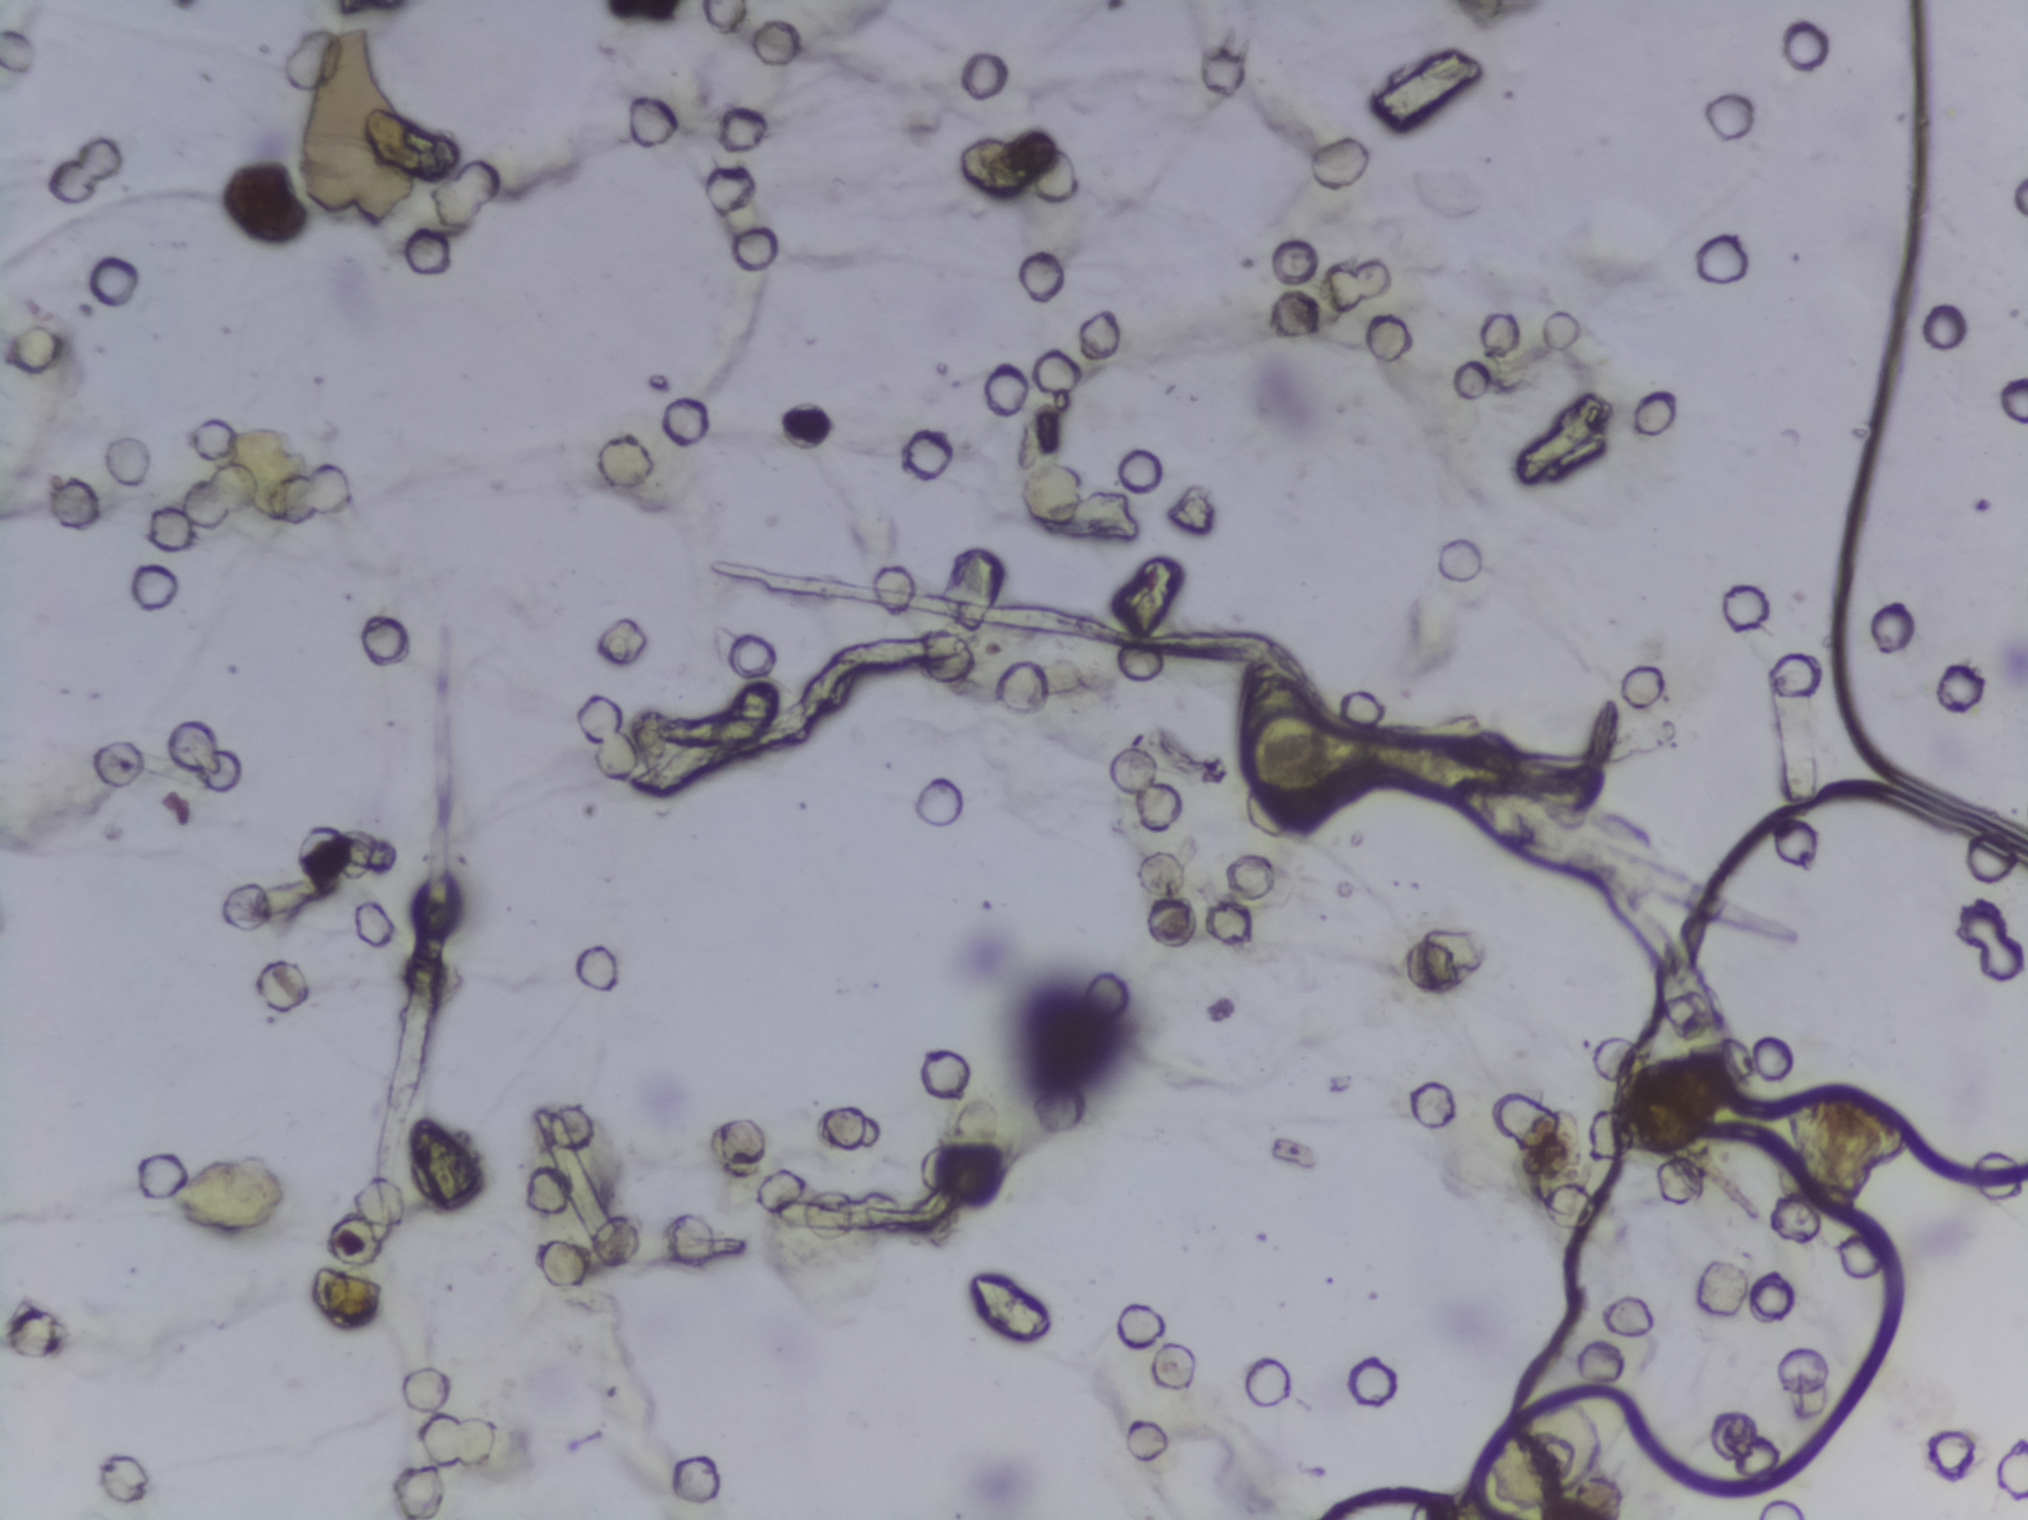
Microscope photograph (4× objective) of a membrane that a urine sample was filtered through. The image covers about 1.5 × 1.1 mm of the membrane.
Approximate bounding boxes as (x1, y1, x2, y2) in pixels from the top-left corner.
Schistosoma eggs are outlined in two areas of this image, listed from left to right: (1228, 647, 1331, 849) and (1474, 1380, 1638, 1517). A single outlined area may contain several eggs.